Urine filtration membrane under a 4× objective, photographed by an automated digital microscope. The image covers about 1.5 × 1.1 mm of the membrane.
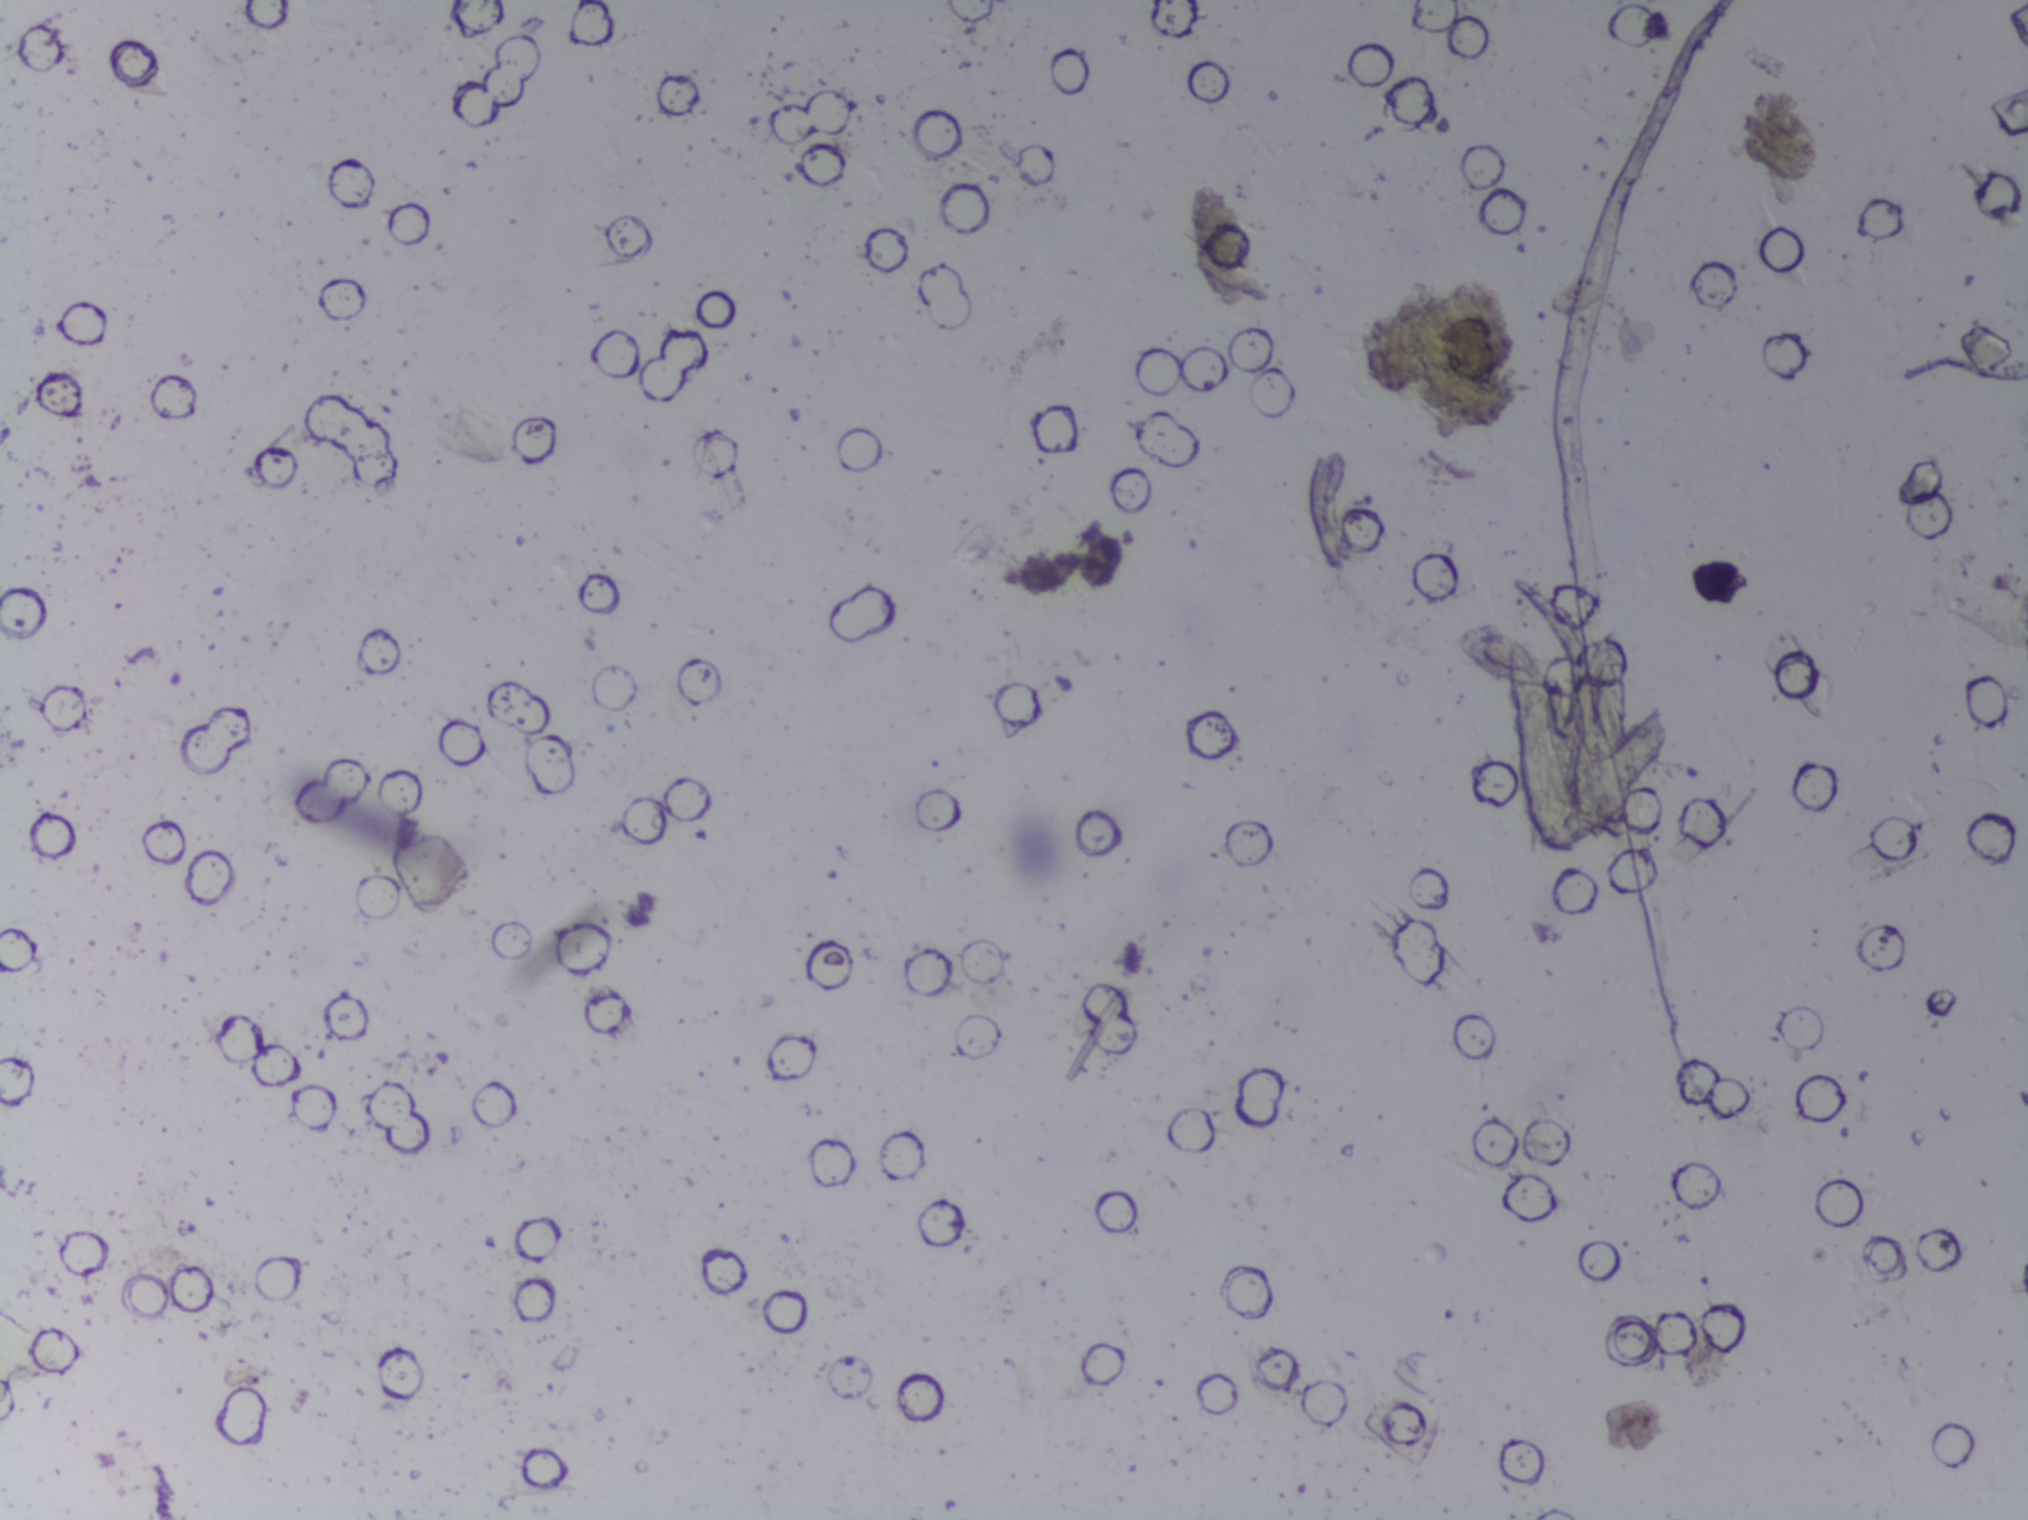
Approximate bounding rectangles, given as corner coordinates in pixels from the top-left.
Schistosoma eggs: none outlined.